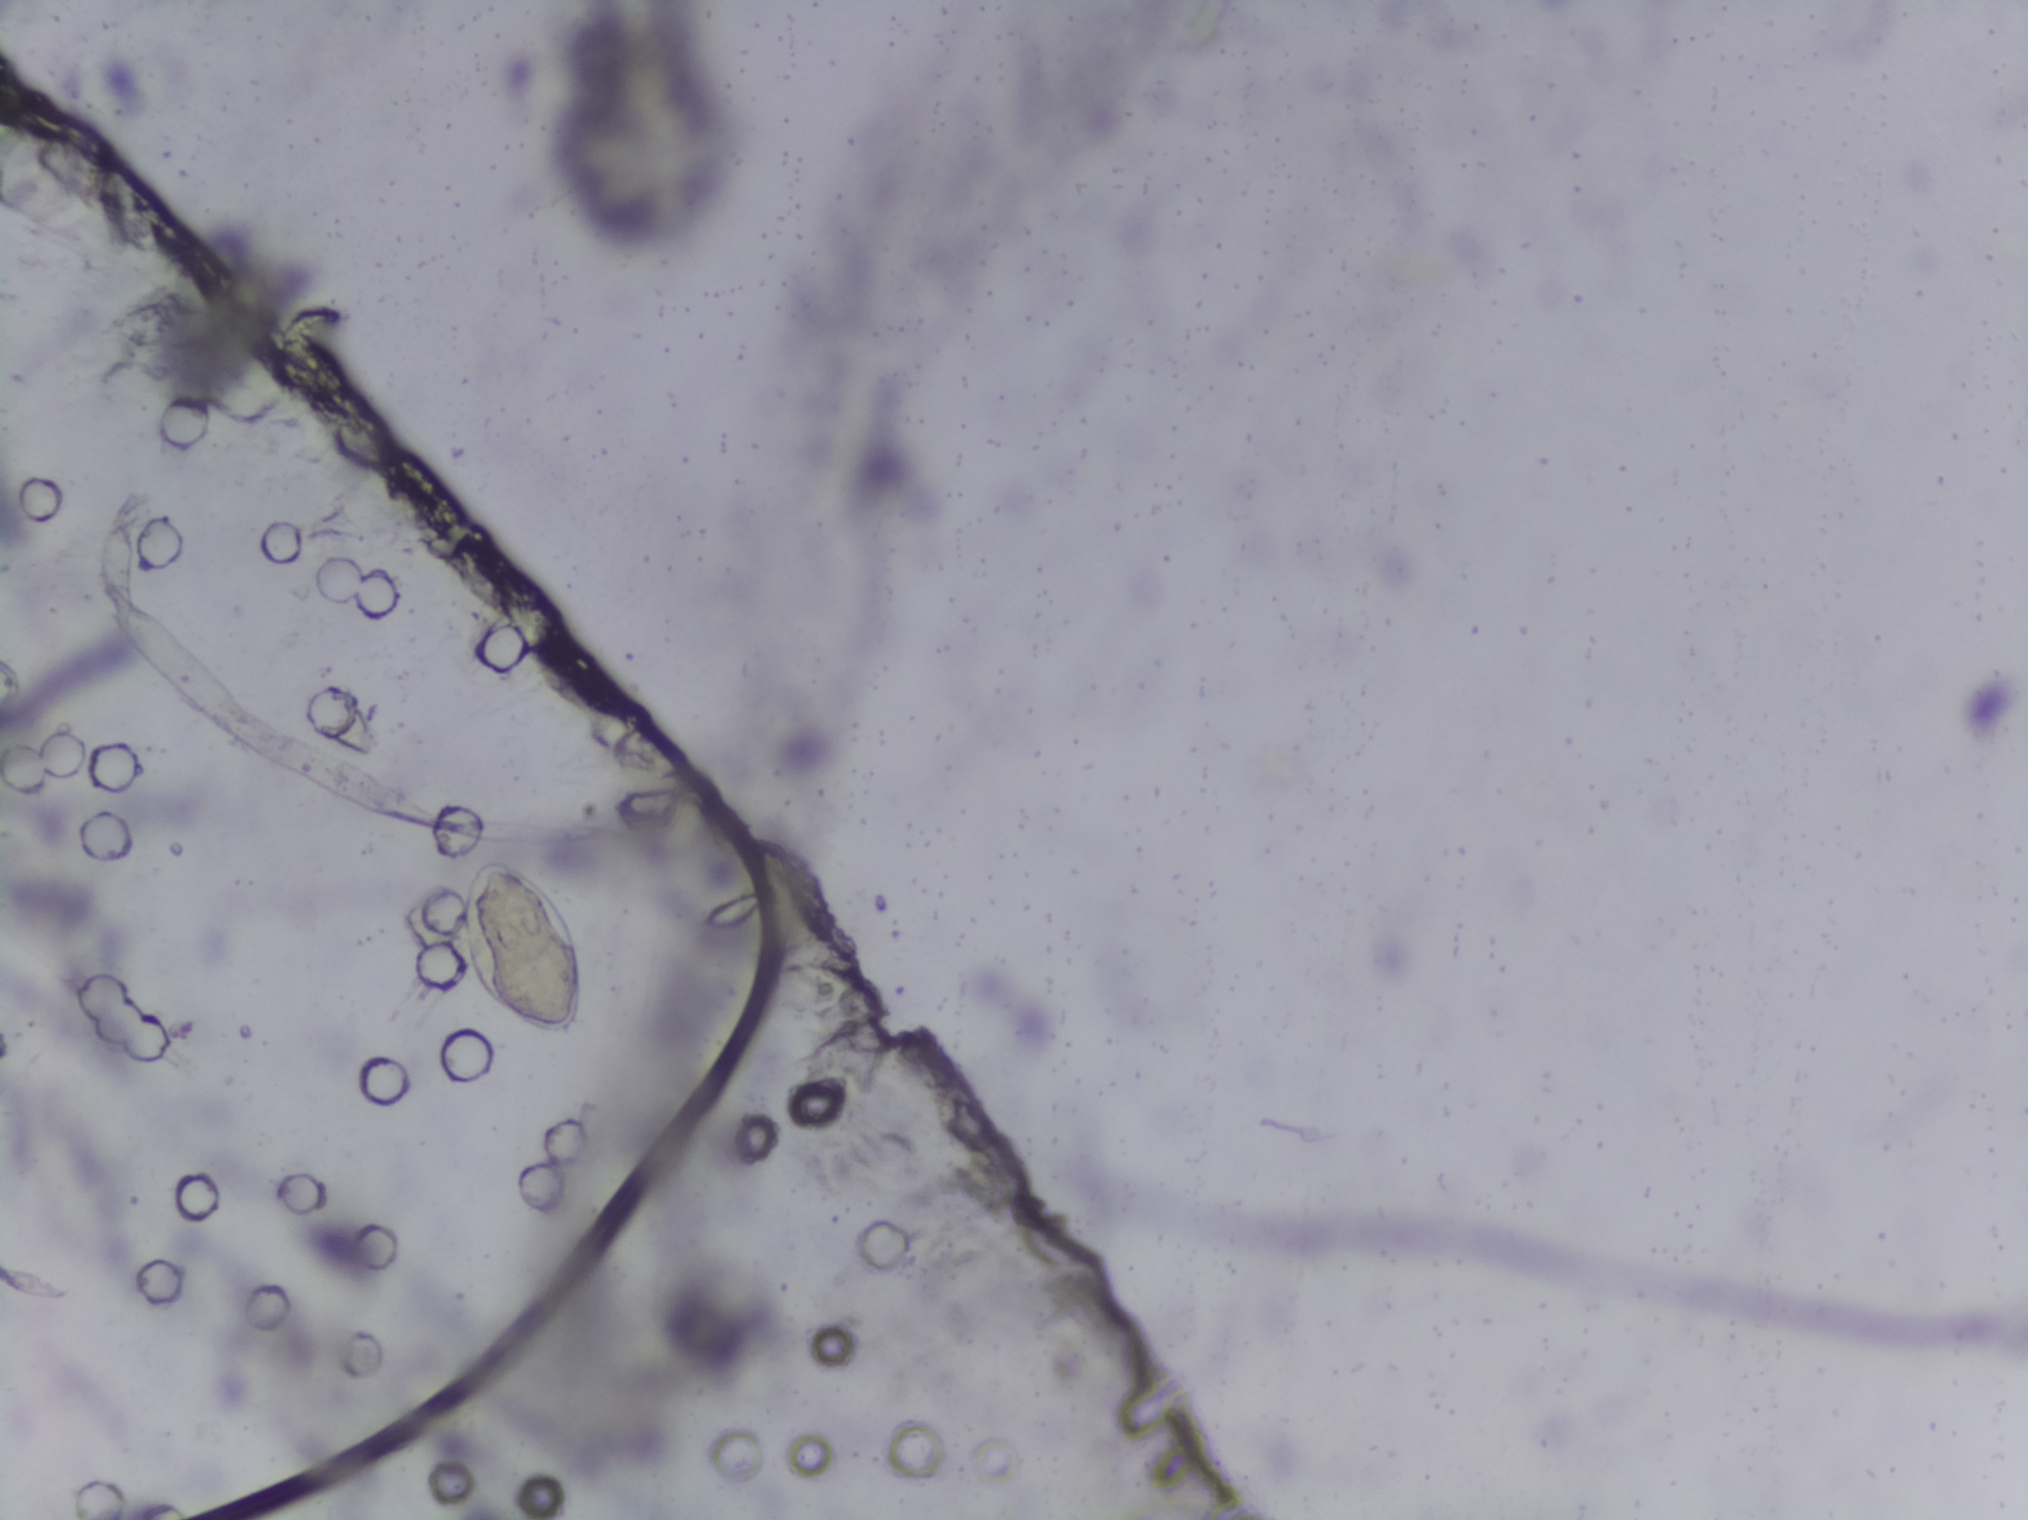
Microscope photograph (4× objective) of a membrane that a urine sample was filtered through.
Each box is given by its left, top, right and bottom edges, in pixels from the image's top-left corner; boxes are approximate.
Areas outlined as Schistosoma eggs:
1. (left=450, top=857, right=587, bottom=1040)
About 0.6% of the image's pixels are marked (the marked pixels themselves, not the box around them). Eggs that touch can end up inside the same outlined area. A marked egg may occasionally be S. mansoni rather than S. haematobium.